One field of view of a urine filter membrane, 4× objective, 2028 × 1520 pixels. The field of view is about 1.5 mm × 1.1 mm.
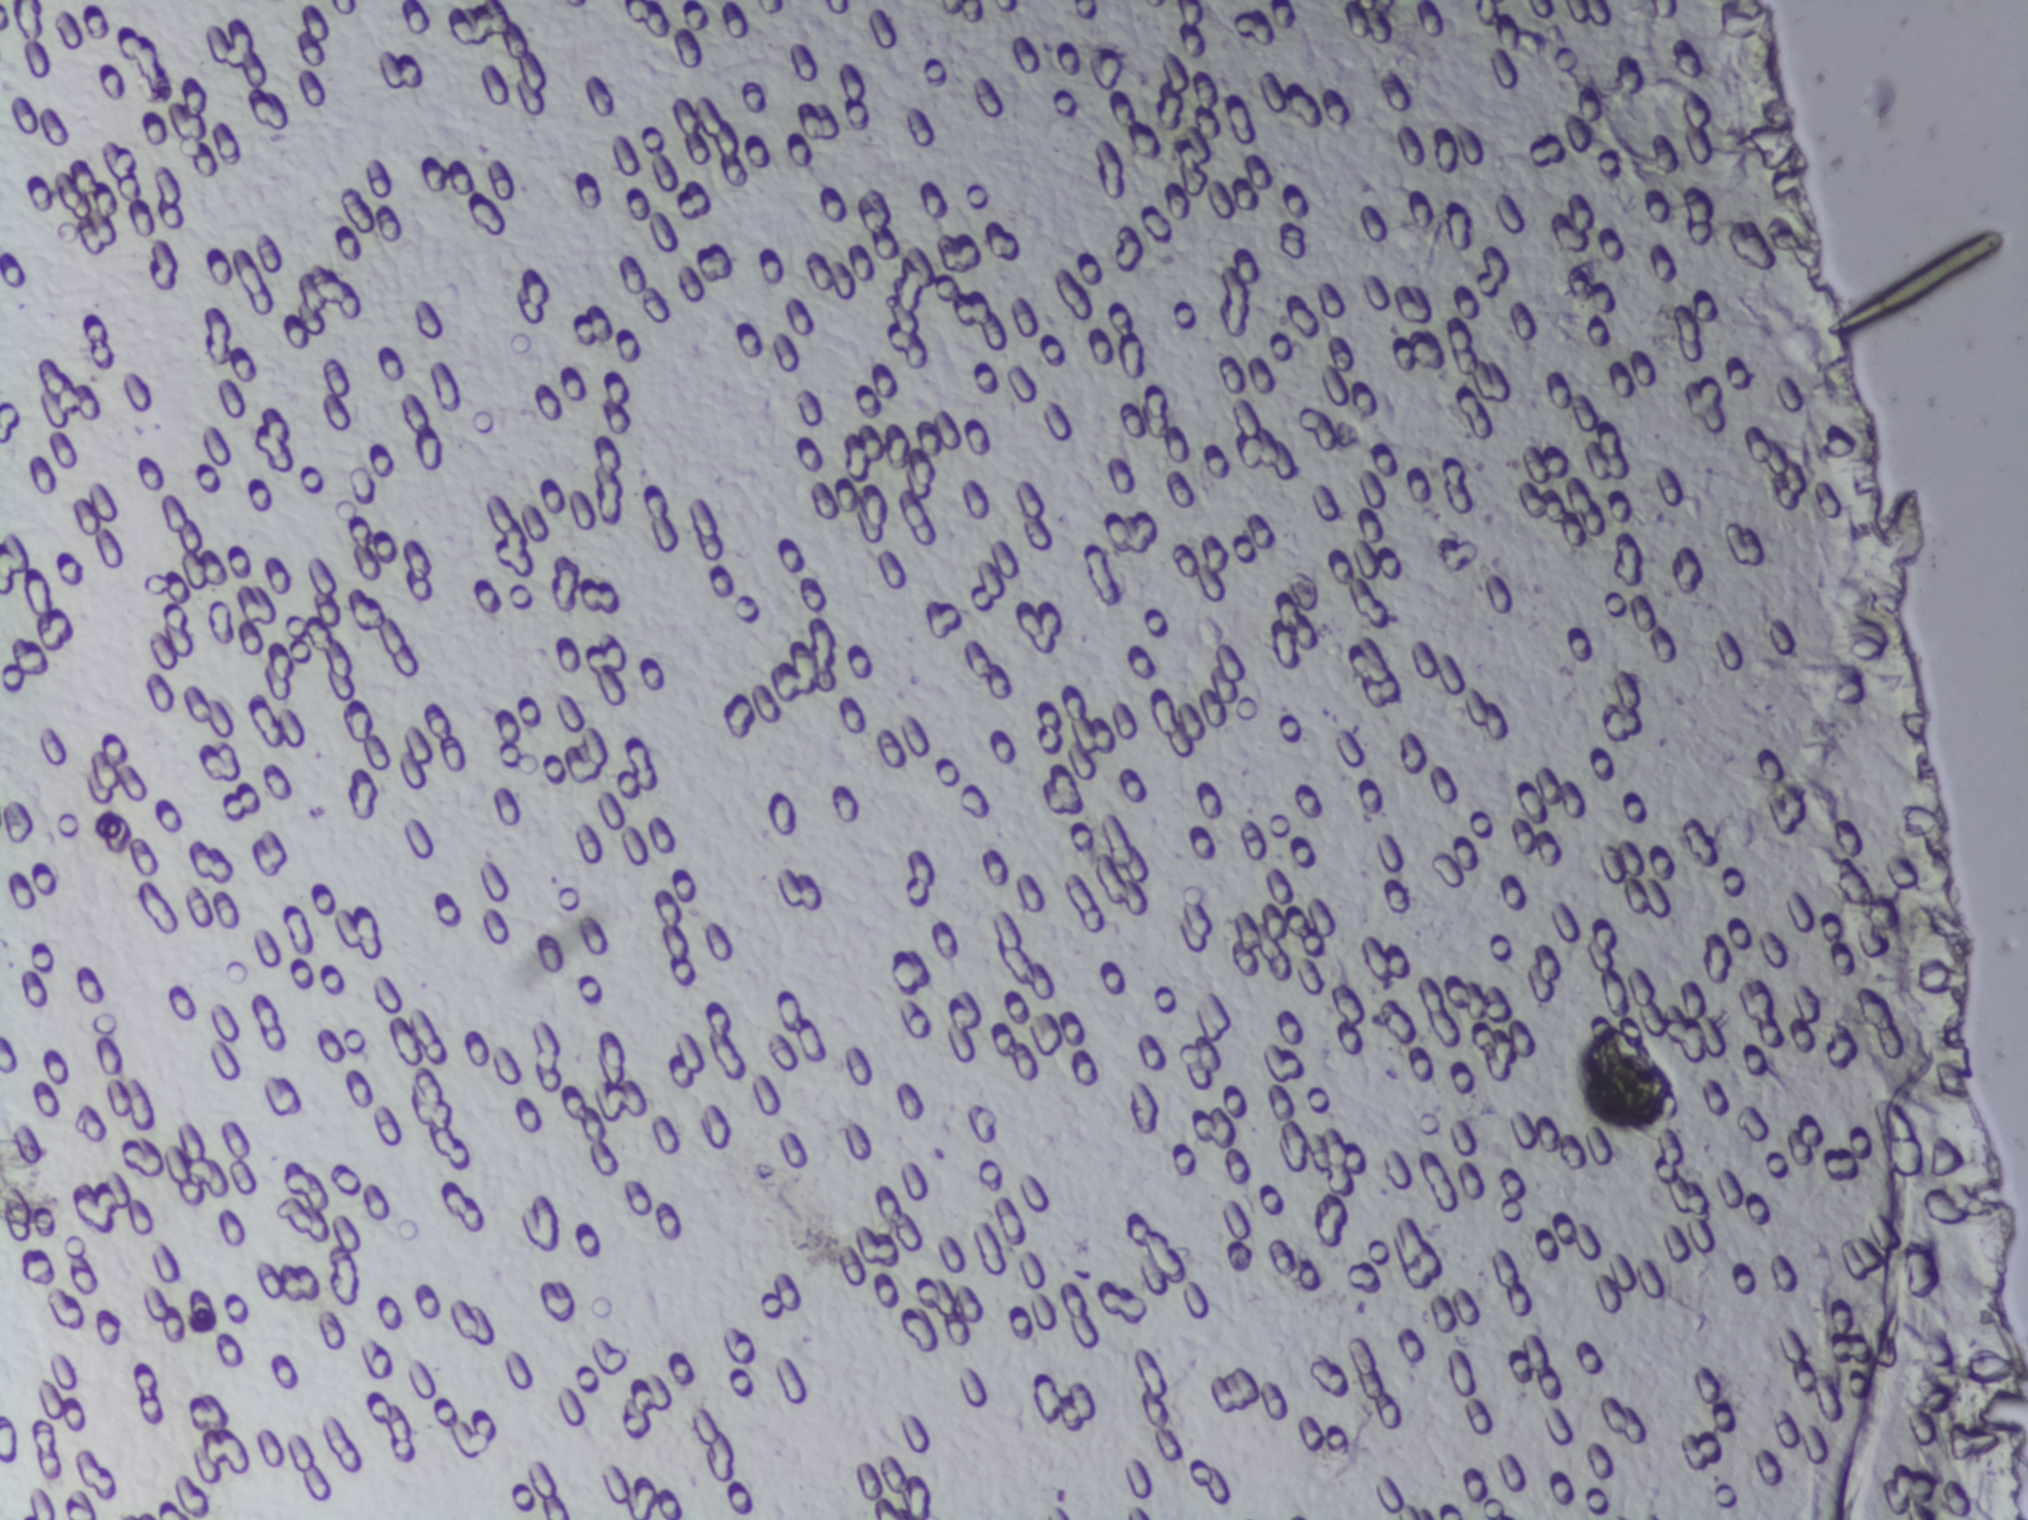
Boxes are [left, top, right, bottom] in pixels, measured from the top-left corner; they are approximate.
The expert annotation outlines no Schistosoma egg in this image.